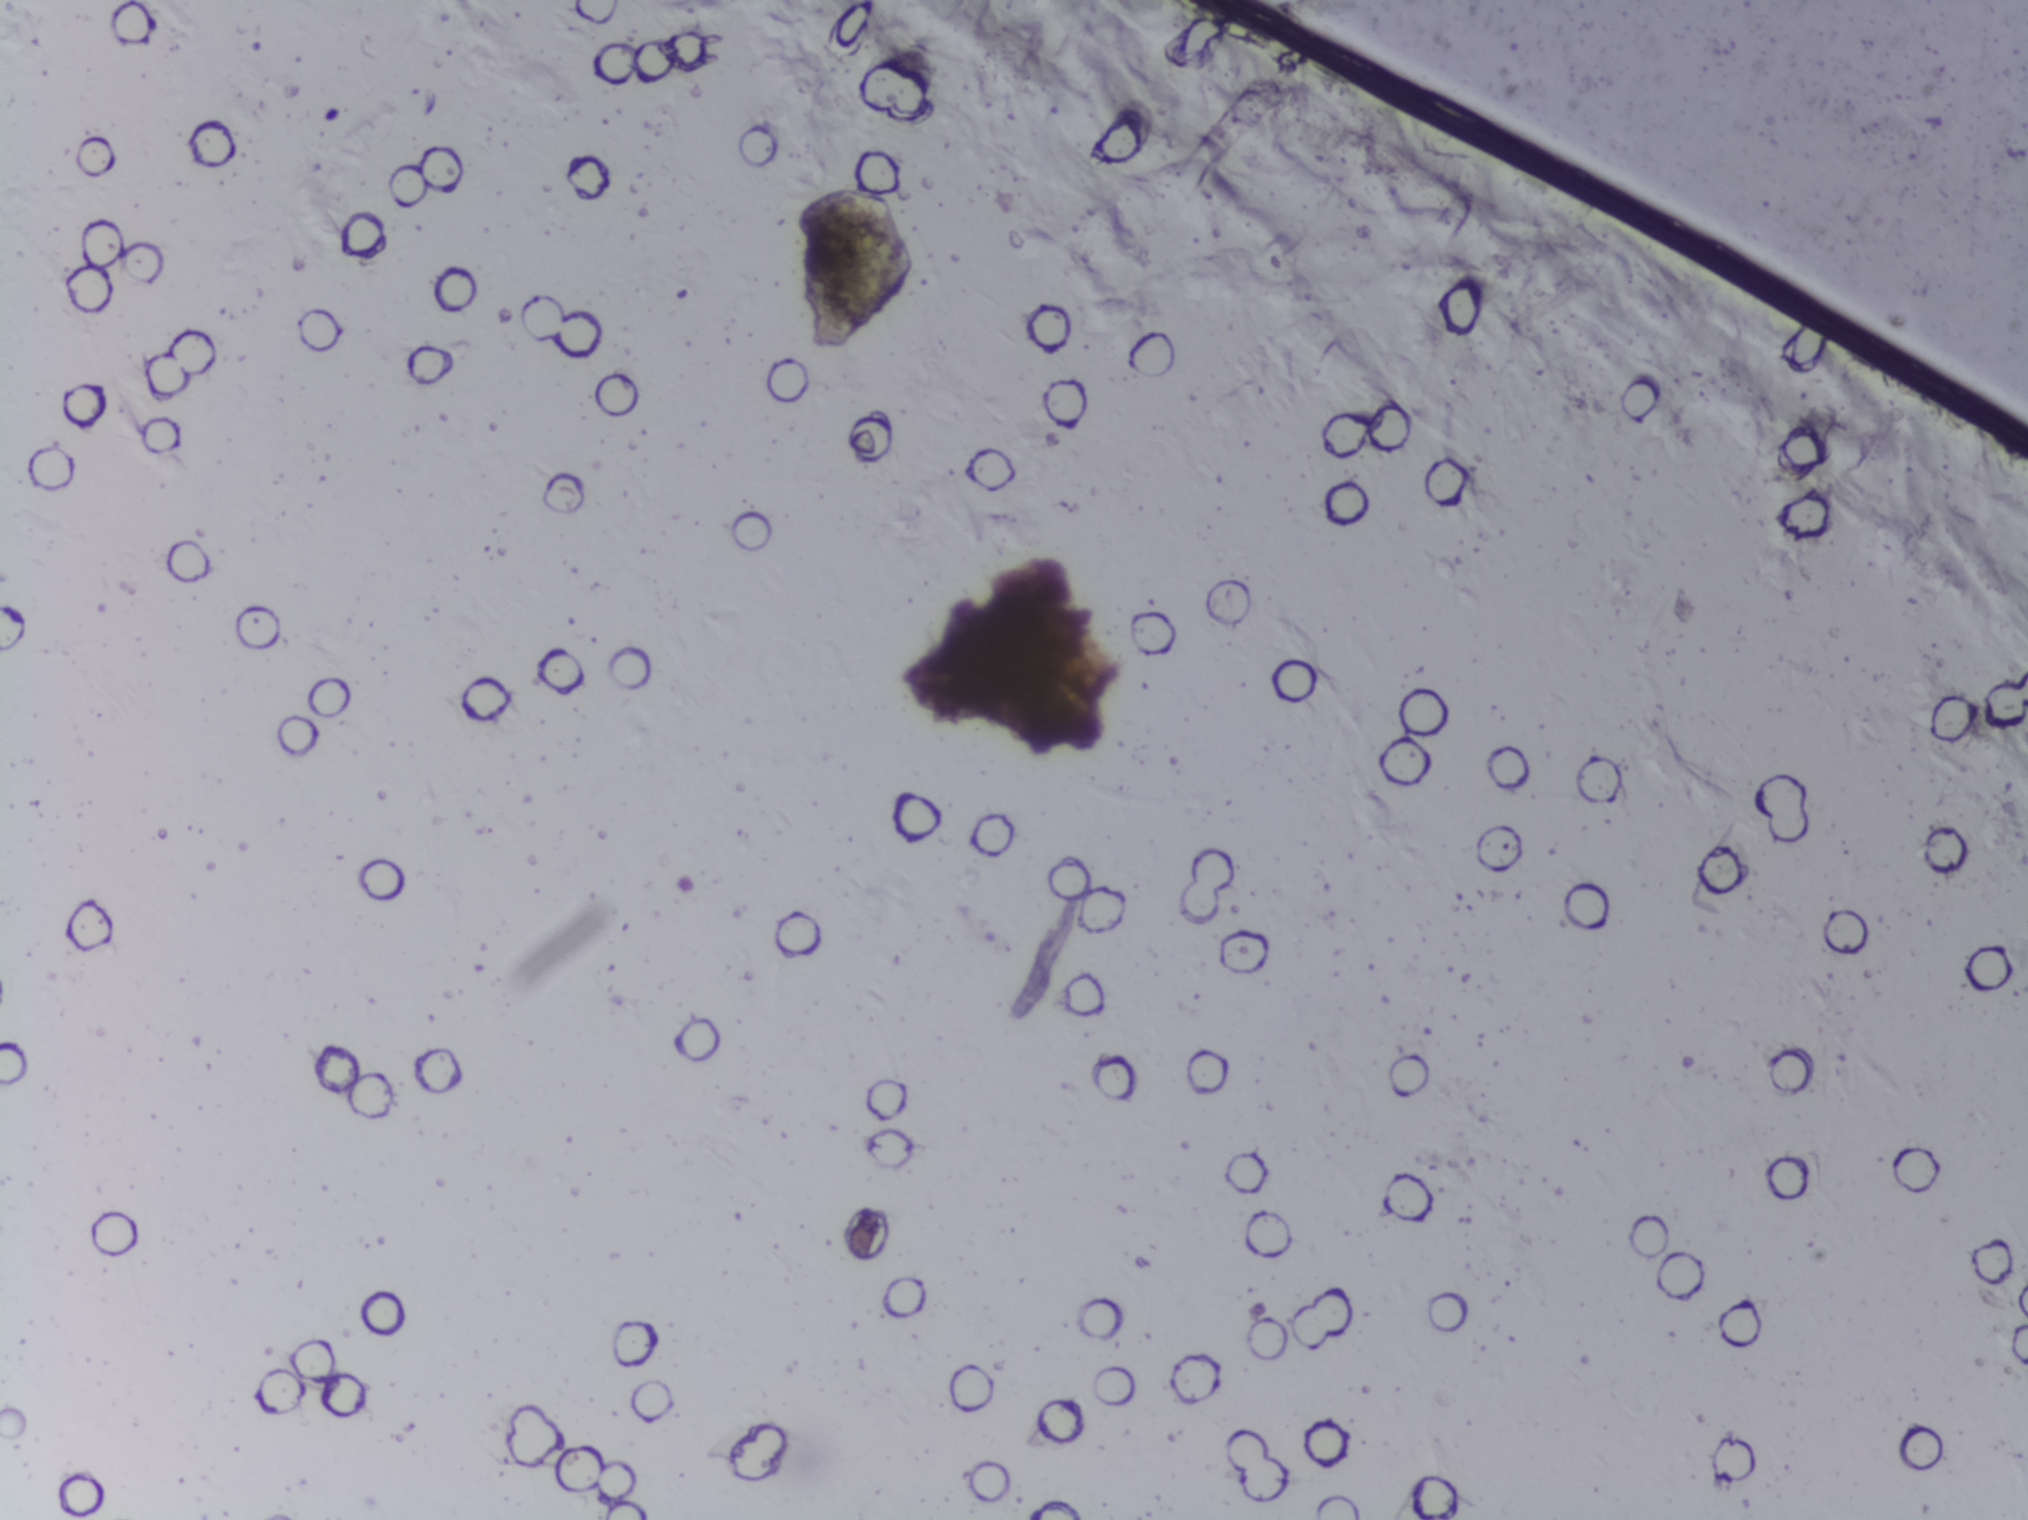
Photograph from an automated digital microscope: urine filter membrane, 4× objective. The image covers about 1.5 × 1.1 mm of the membrane.
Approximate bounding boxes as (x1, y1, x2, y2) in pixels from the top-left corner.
Schistosoma eggs: none outlined.